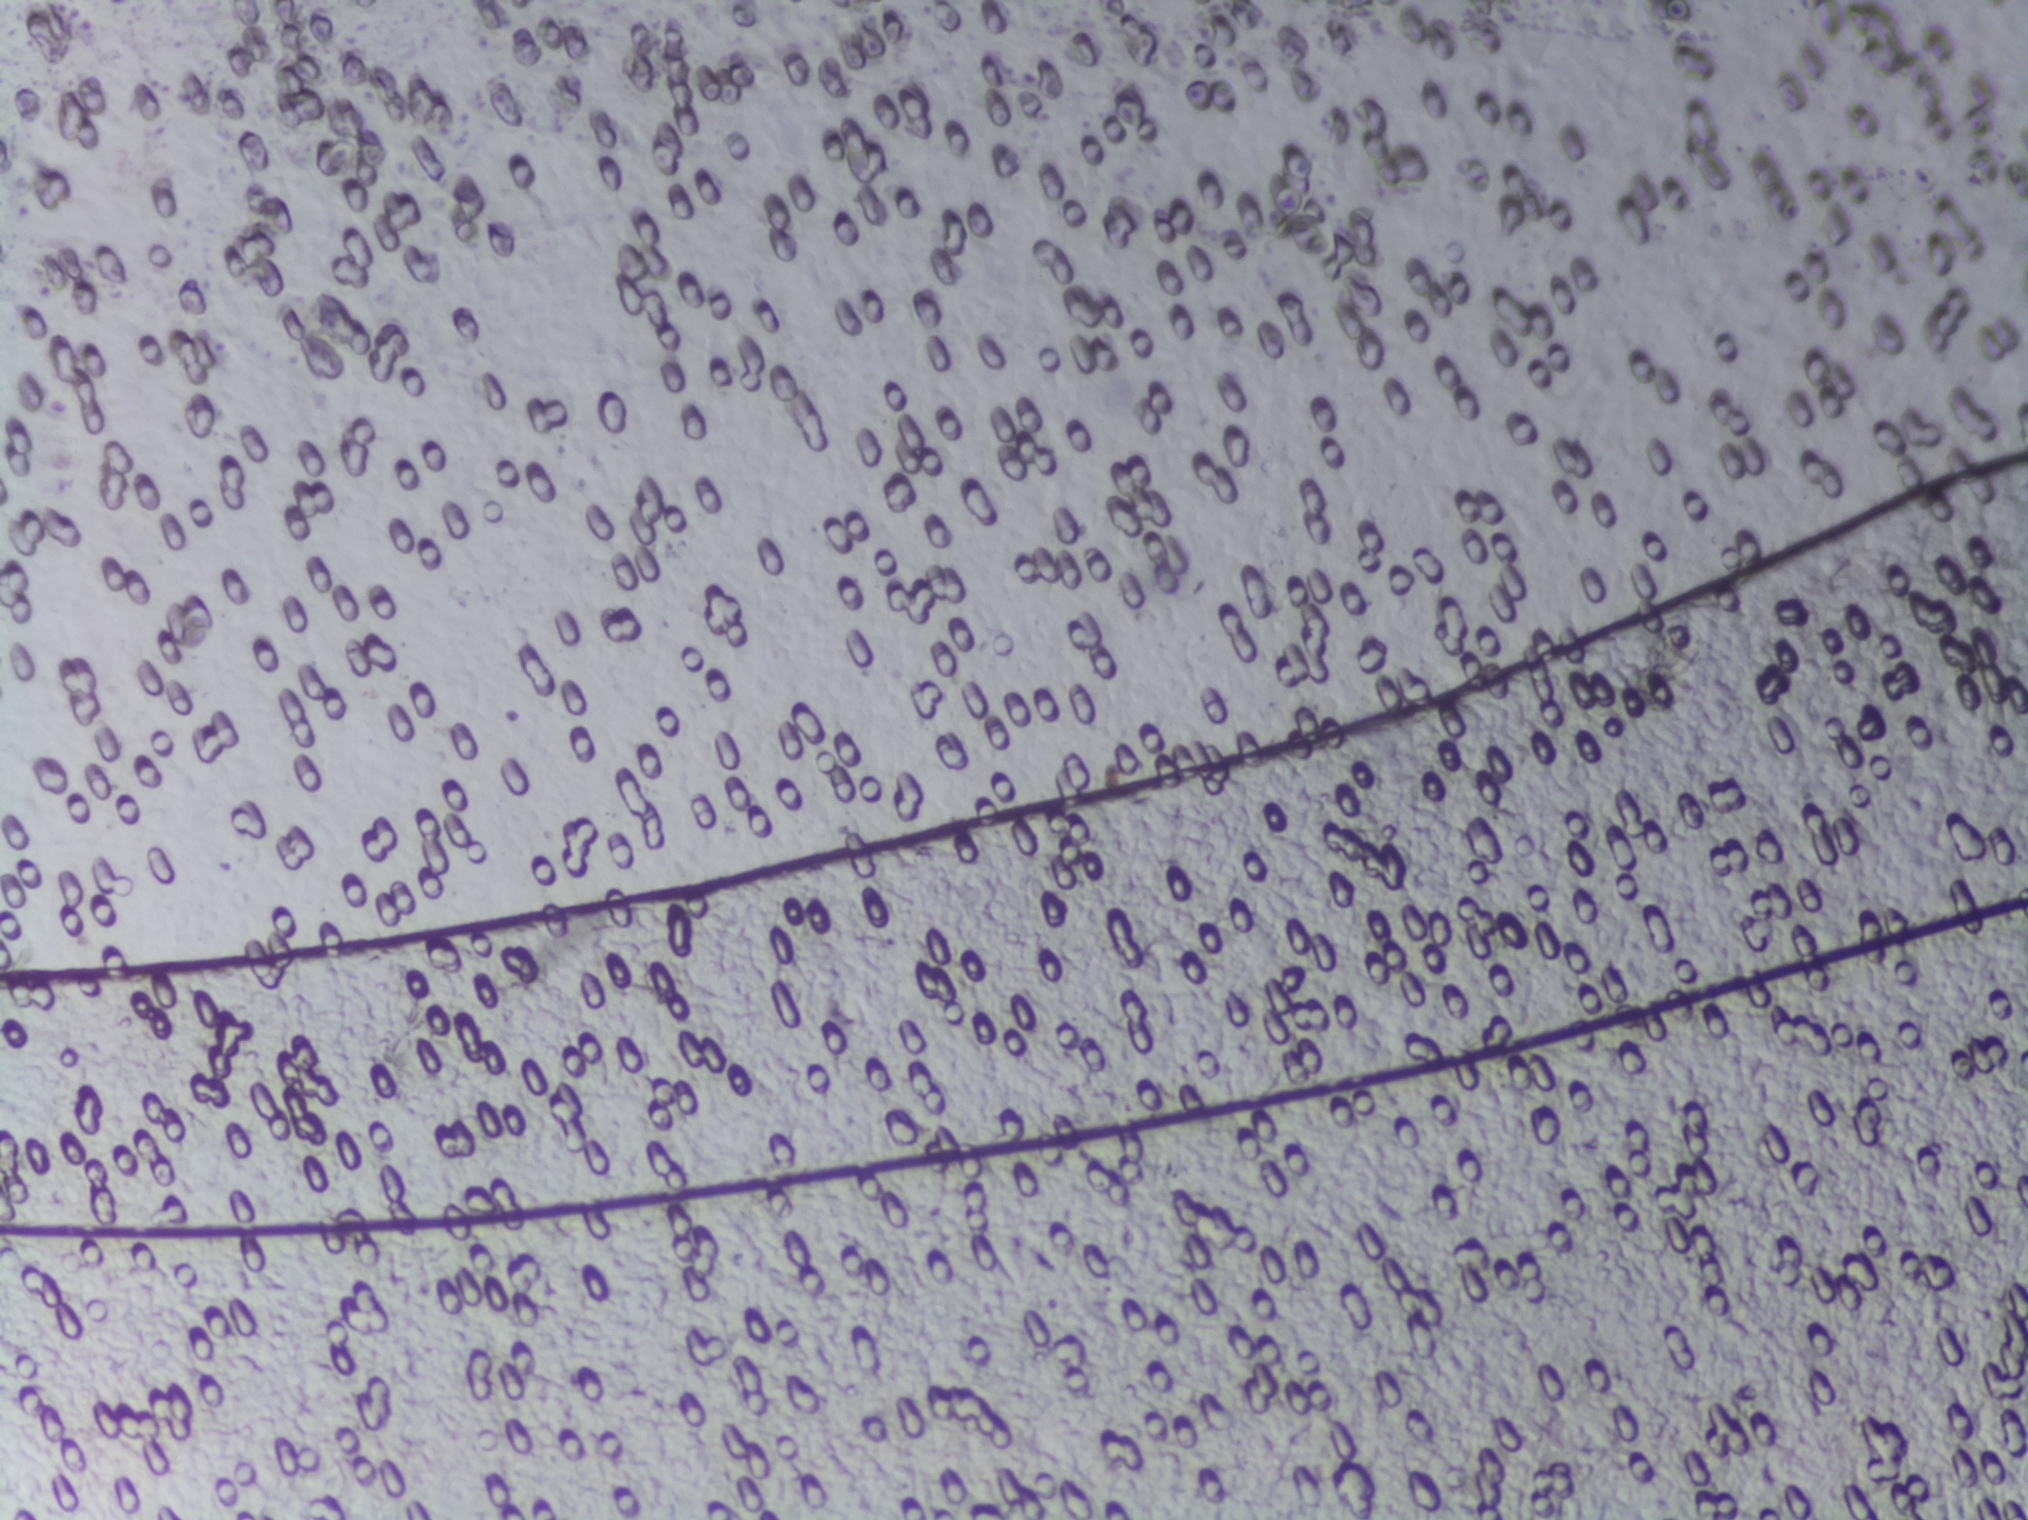
Photomicrograph of a urine filtration membrane, 4× objective. The image covers about 1.5 × 1.1 mm of the membrane.
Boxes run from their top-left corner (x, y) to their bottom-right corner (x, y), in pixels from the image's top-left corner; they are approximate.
Schistosoma eggs: none outlined.